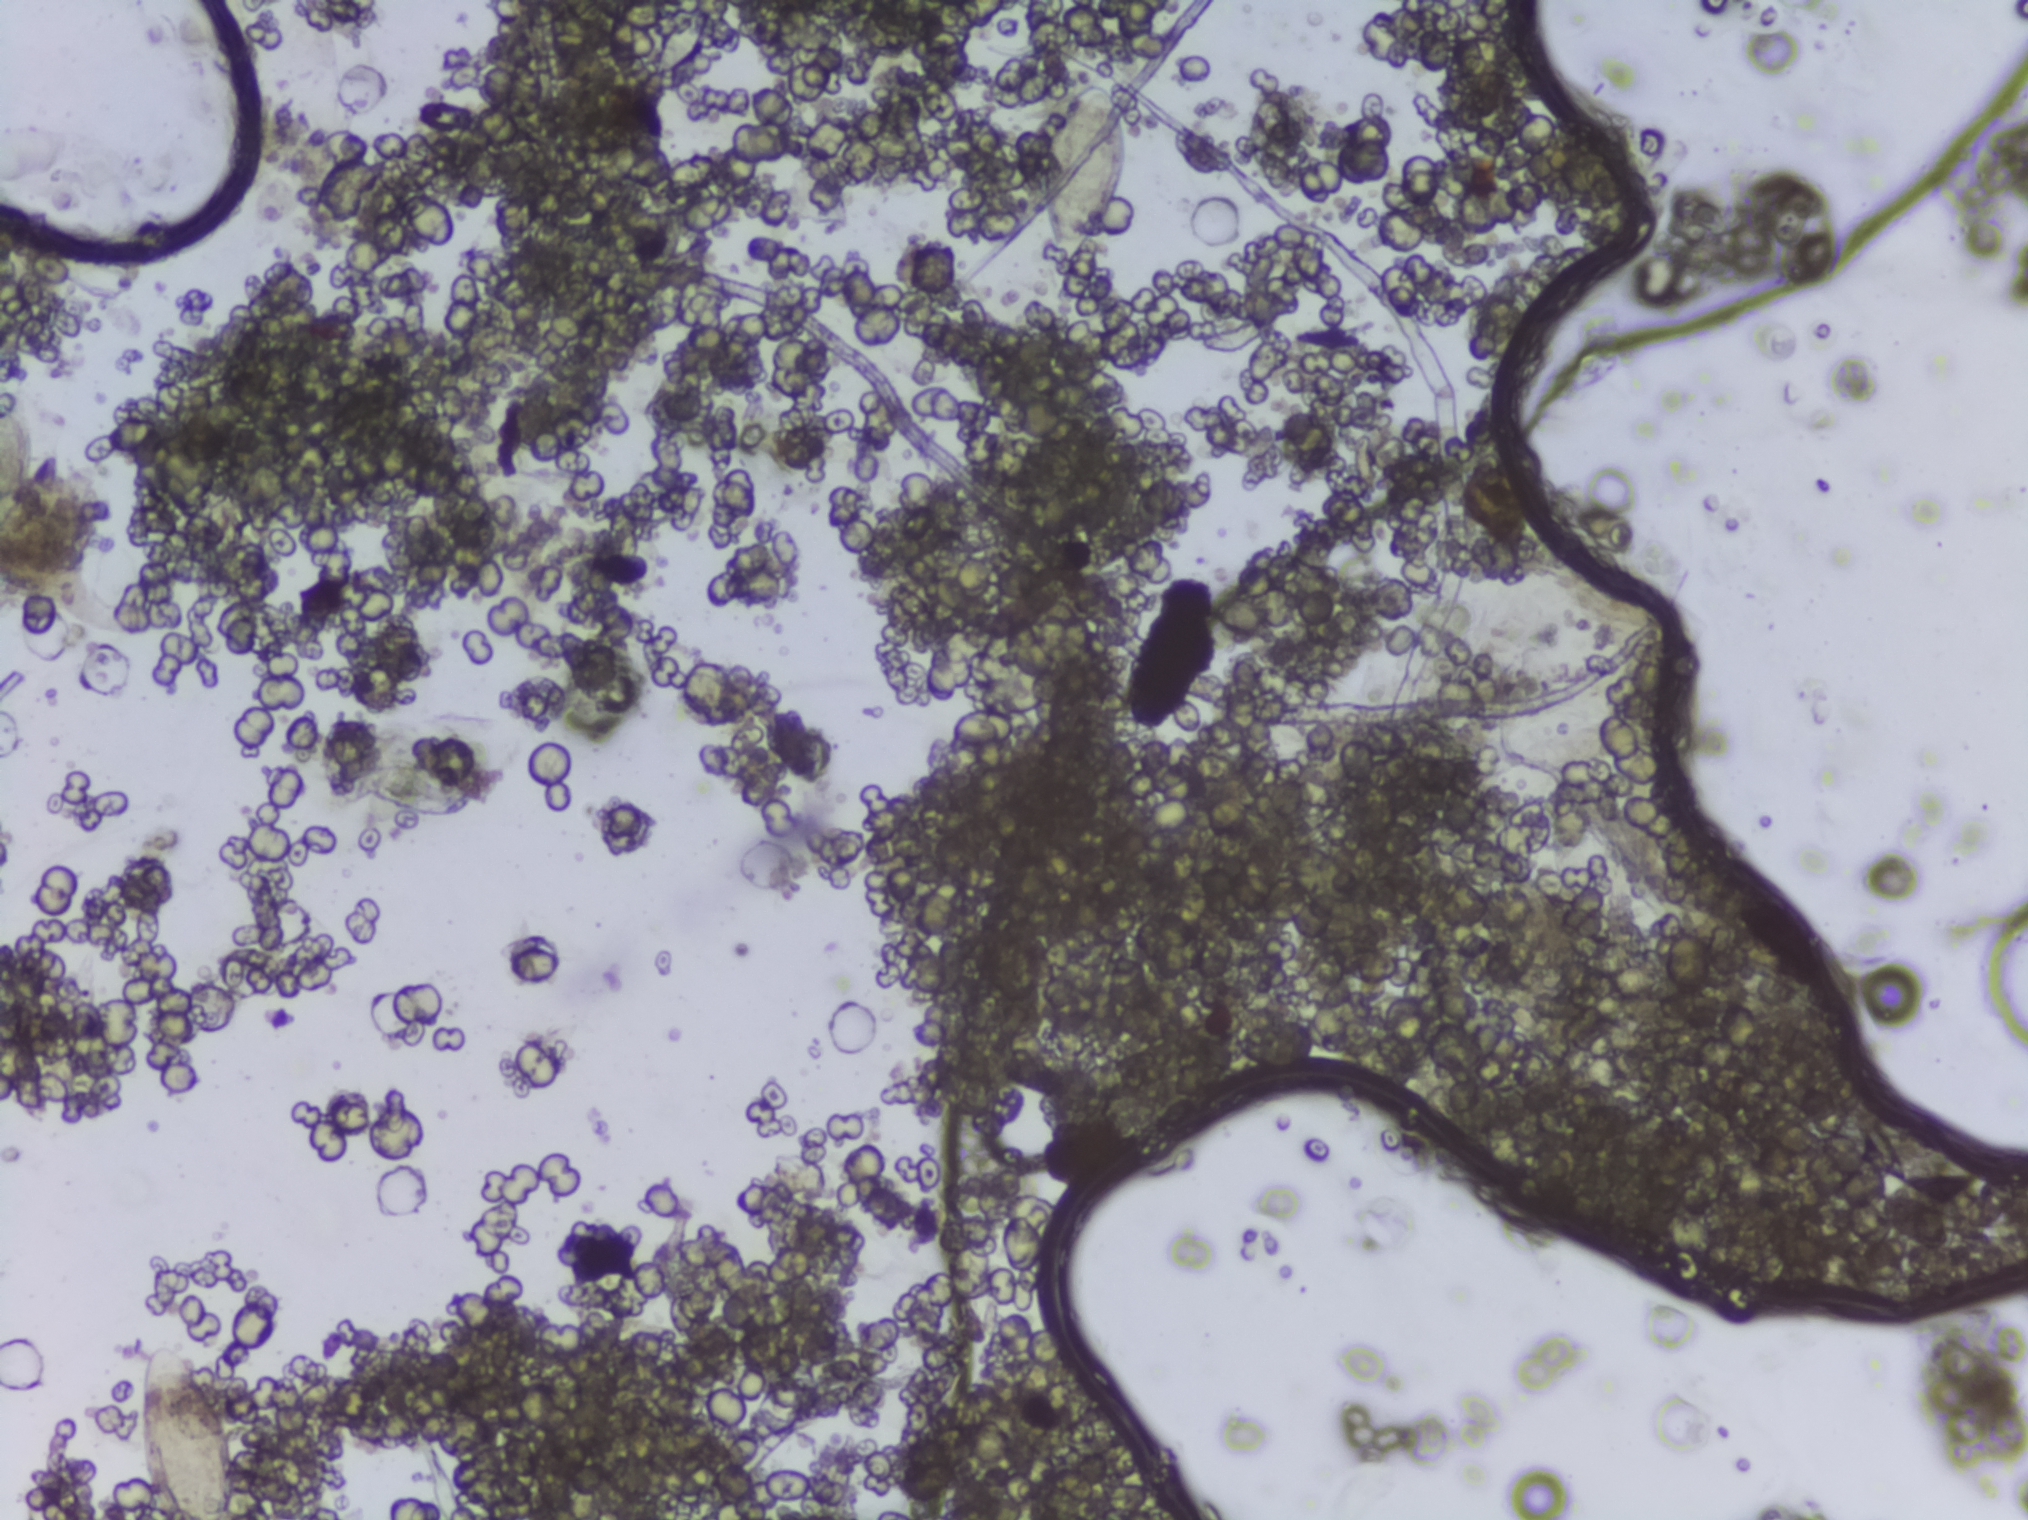
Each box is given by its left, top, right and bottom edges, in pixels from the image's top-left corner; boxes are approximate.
Schistosoma eggs are outlined in the expert annotation at (left=0, top=387, right=36, bottom=530) (reaching the left edge of the frame); (left=139, top=1342, right=235, bottom=1519) (reaching the bottom edge of the frame); (left=1040, top=75, right=1128, bottom=282) (left to right). A single outlined area may contain several eggs. Any one outlined egg may, rarely, be S. mansoni rather than S. haematobium.
Photomicrograph of a urine filtration membrane, 4× objective.